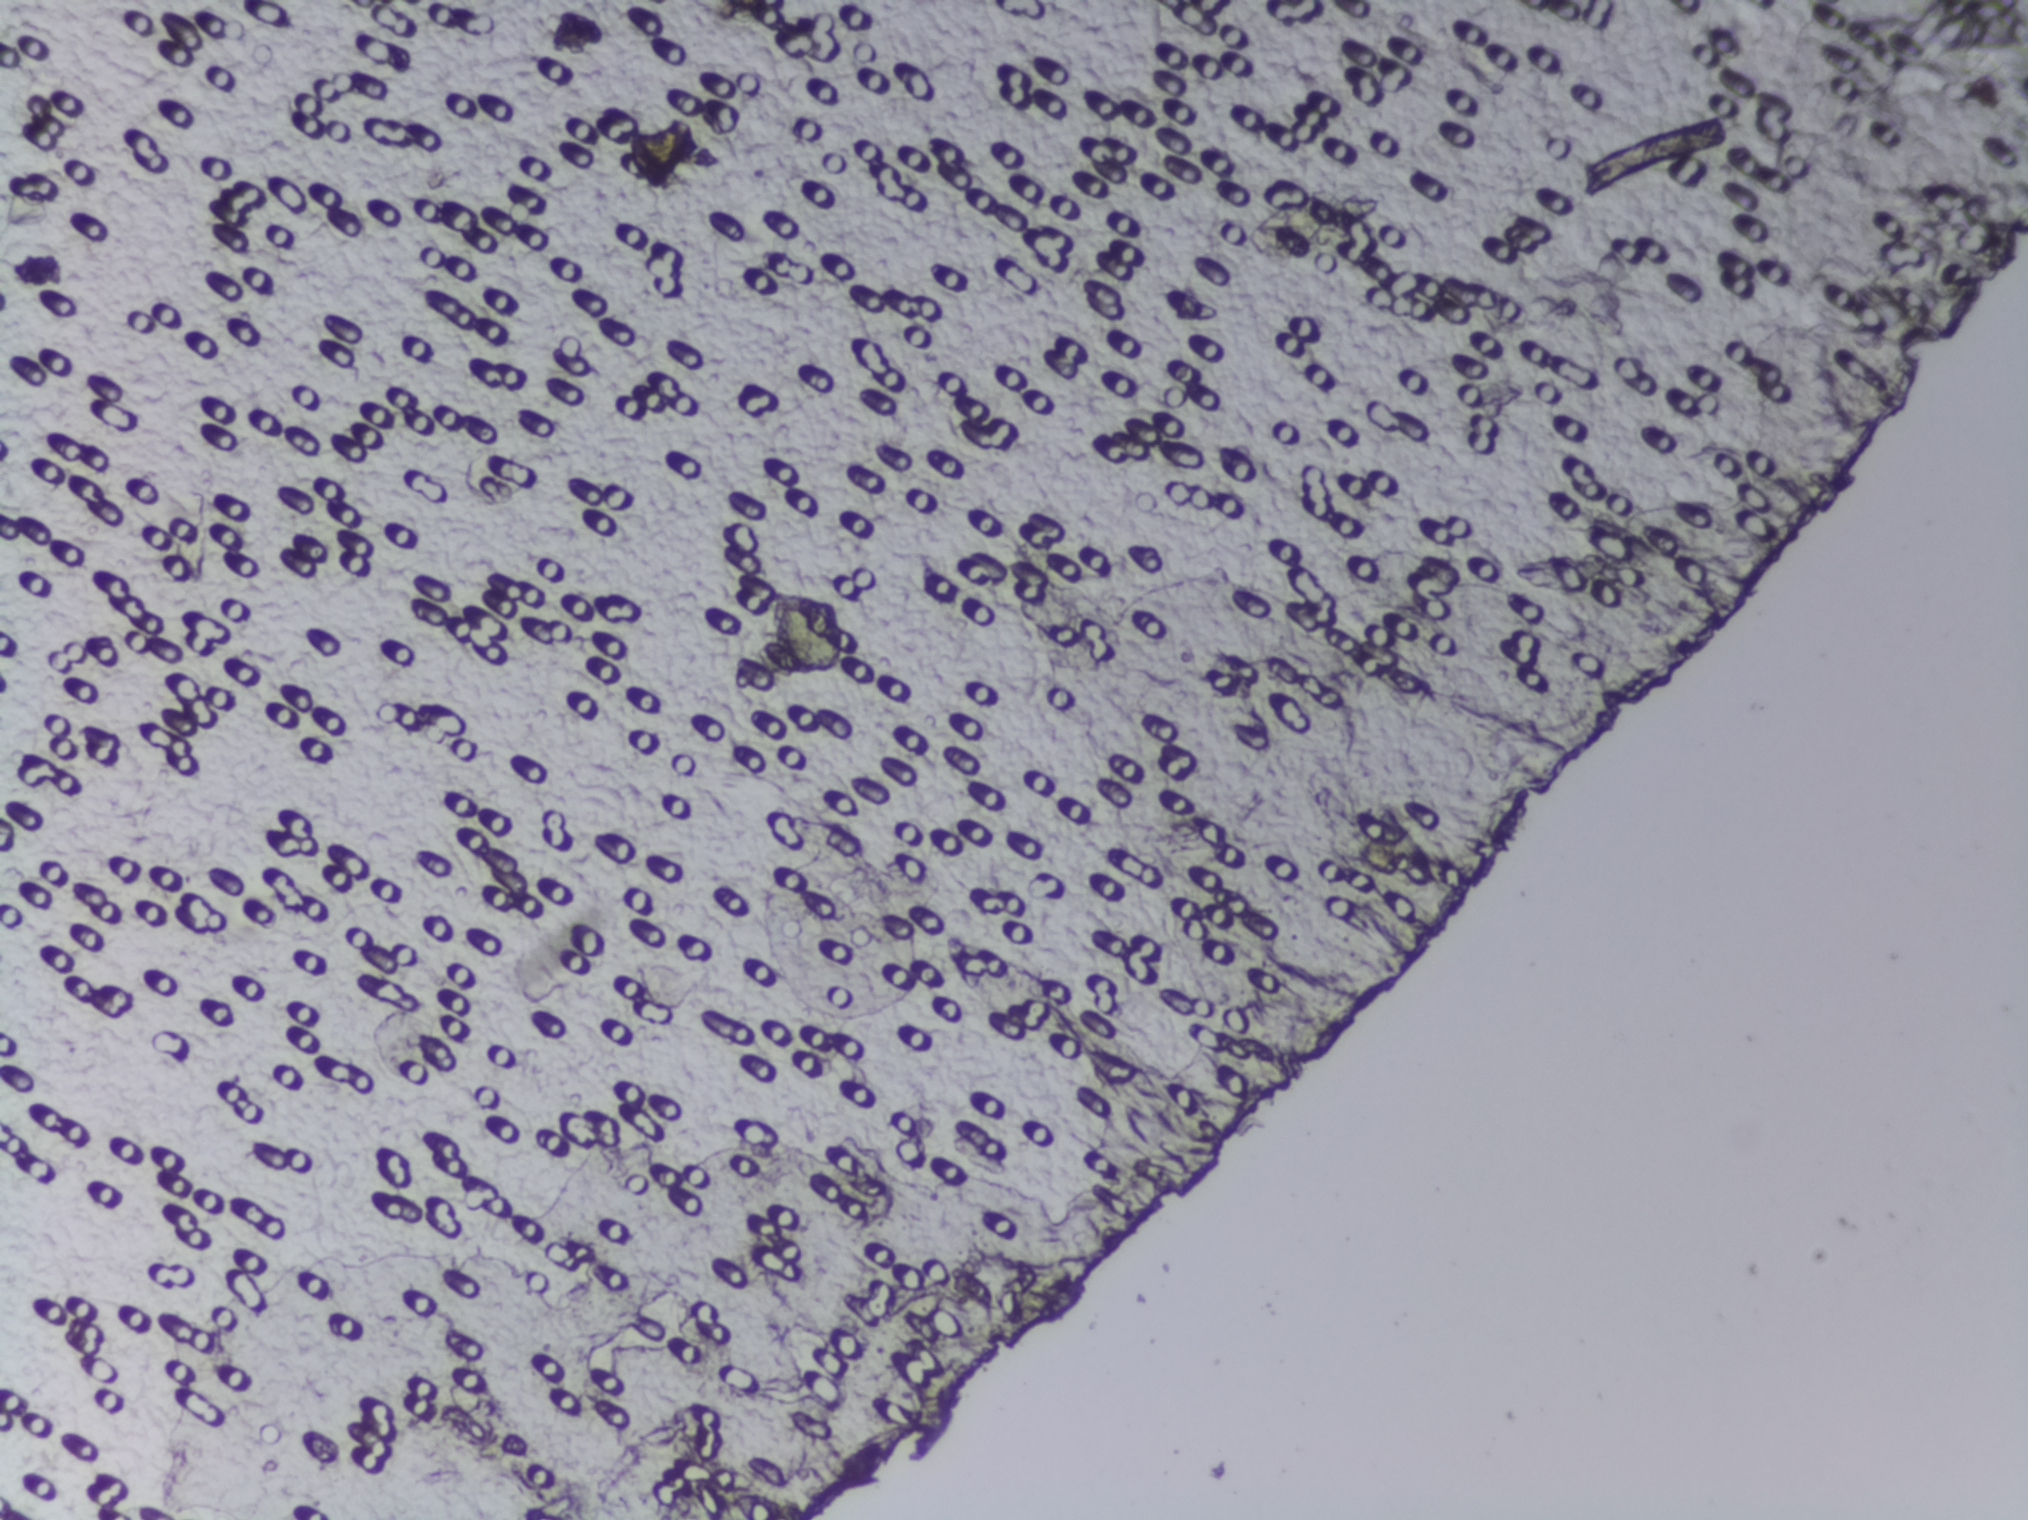
Microscope photograph (4× objective) of a membrane that a urine sample was filtered through.
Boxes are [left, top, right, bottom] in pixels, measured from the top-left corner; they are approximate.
Two areas of this image are outlined as Schistosoma eggs, from left to right: [630, 113, 695, 188] and [777, 596, 843, 671]. An outlined area can hold more than one egg.